Microscope photograph (4× objective) of a membrane that a urine sample was filtered through.
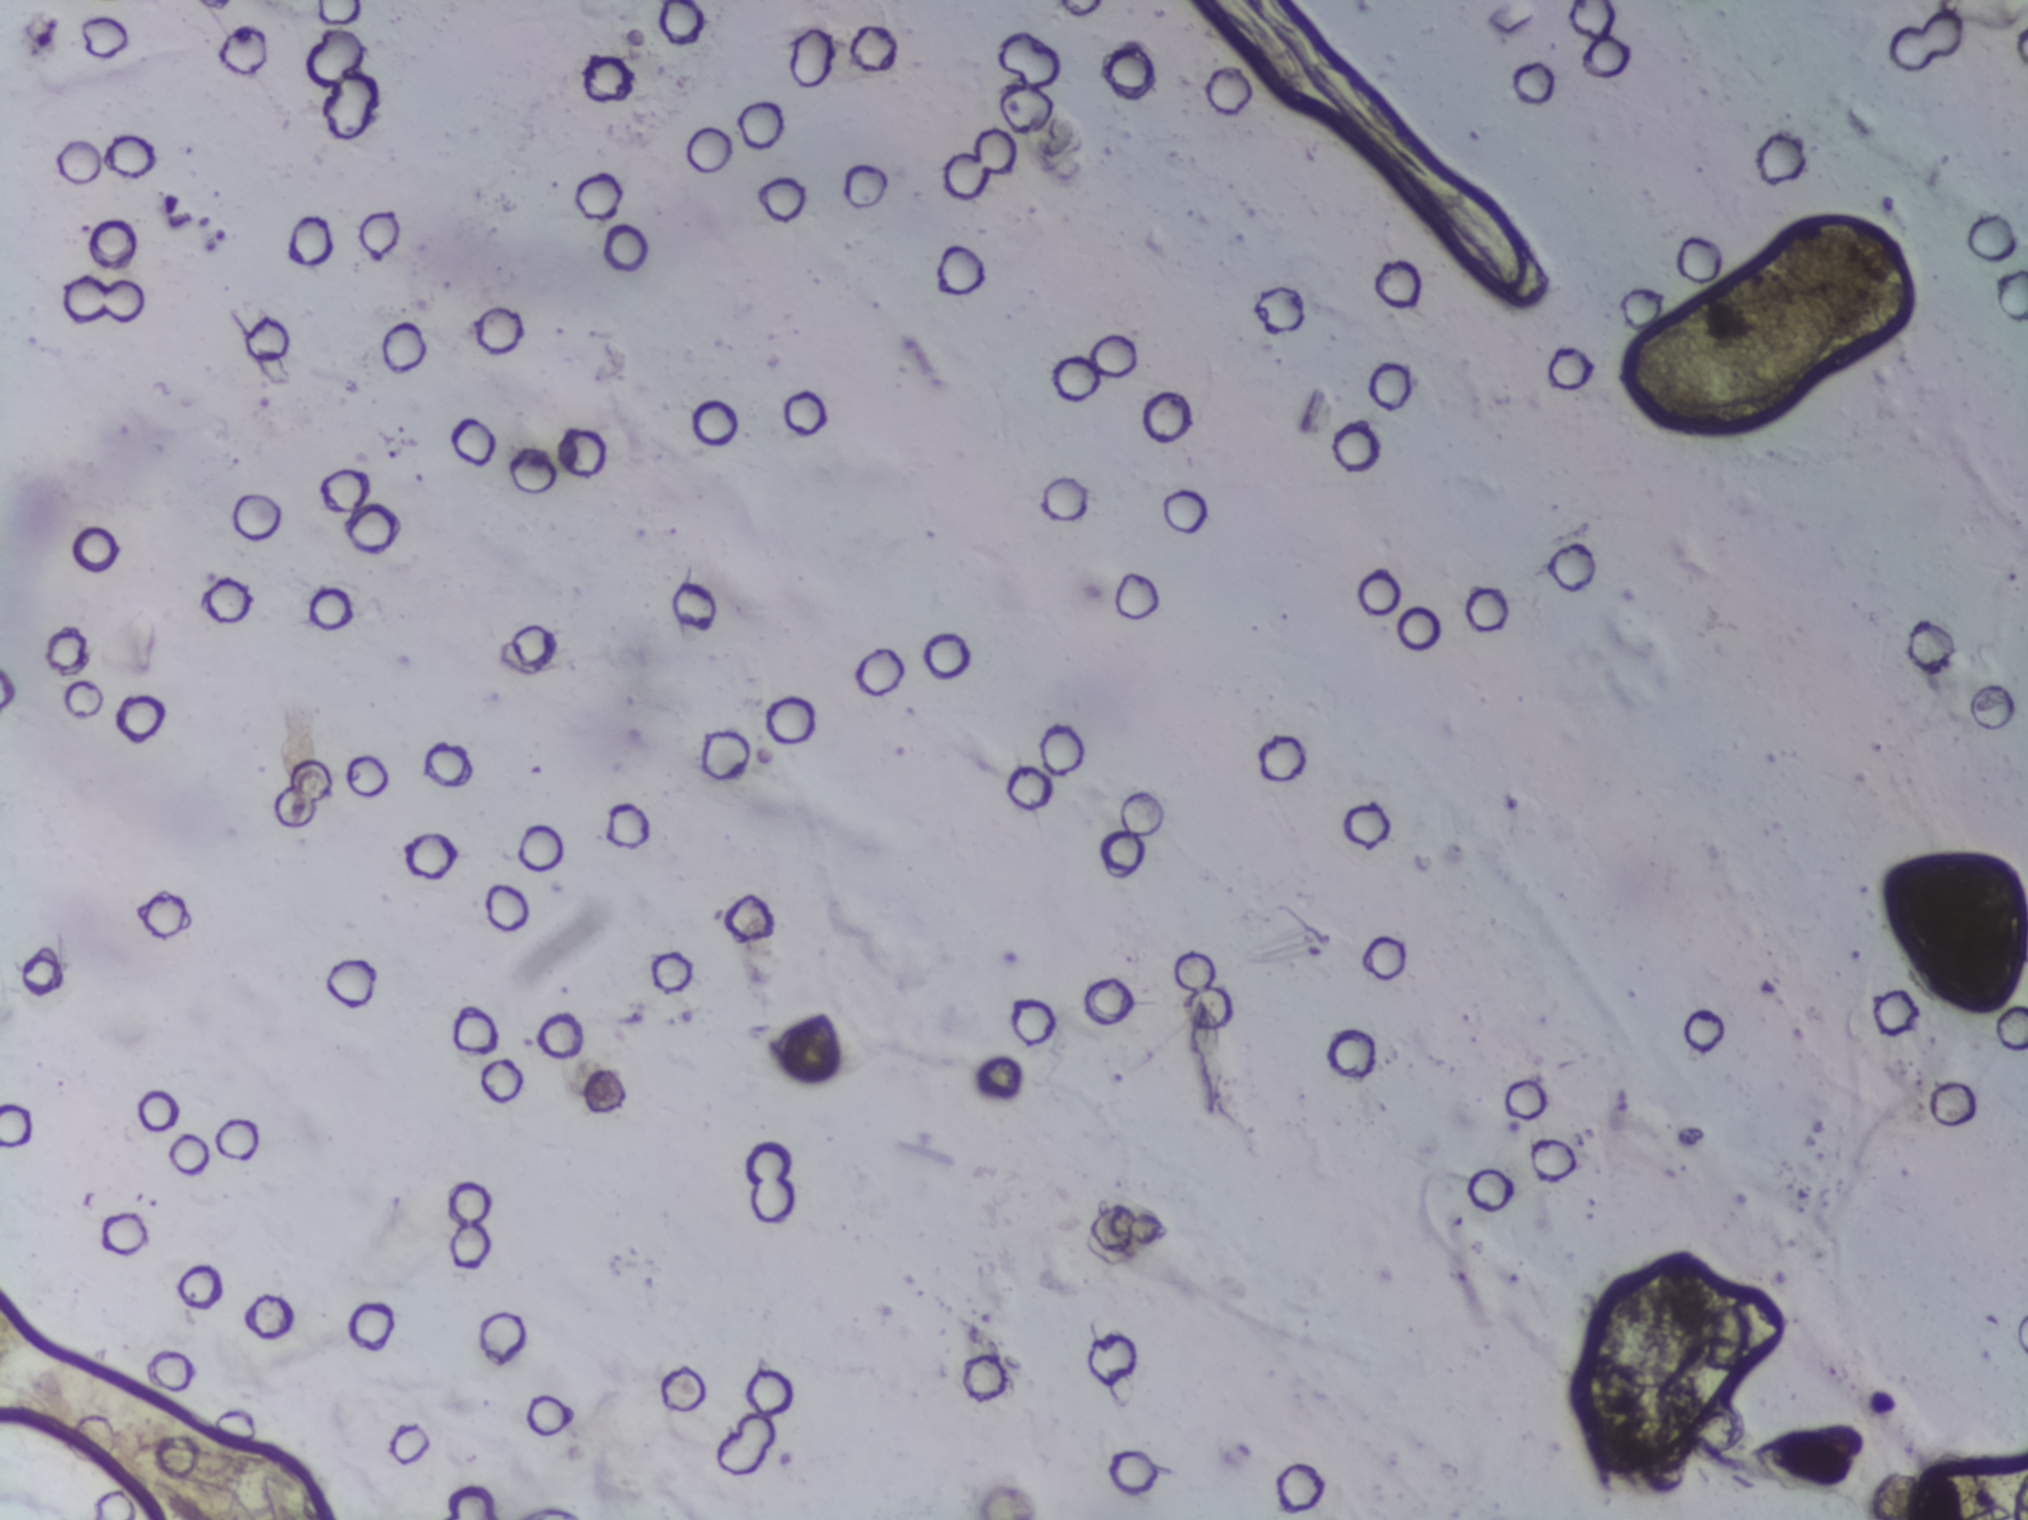
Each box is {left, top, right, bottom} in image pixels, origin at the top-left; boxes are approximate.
One area of this image is outlined as Schistosoma eggs: {1612, 287, 1838, 413}. The marked pixels themselves, not the box around them, cover about 0.6% of the image. Eggs that touch can end up inside the same outlined area. Any one outlined egg may, rarely, be S. mansoni rather than S. haematobium.